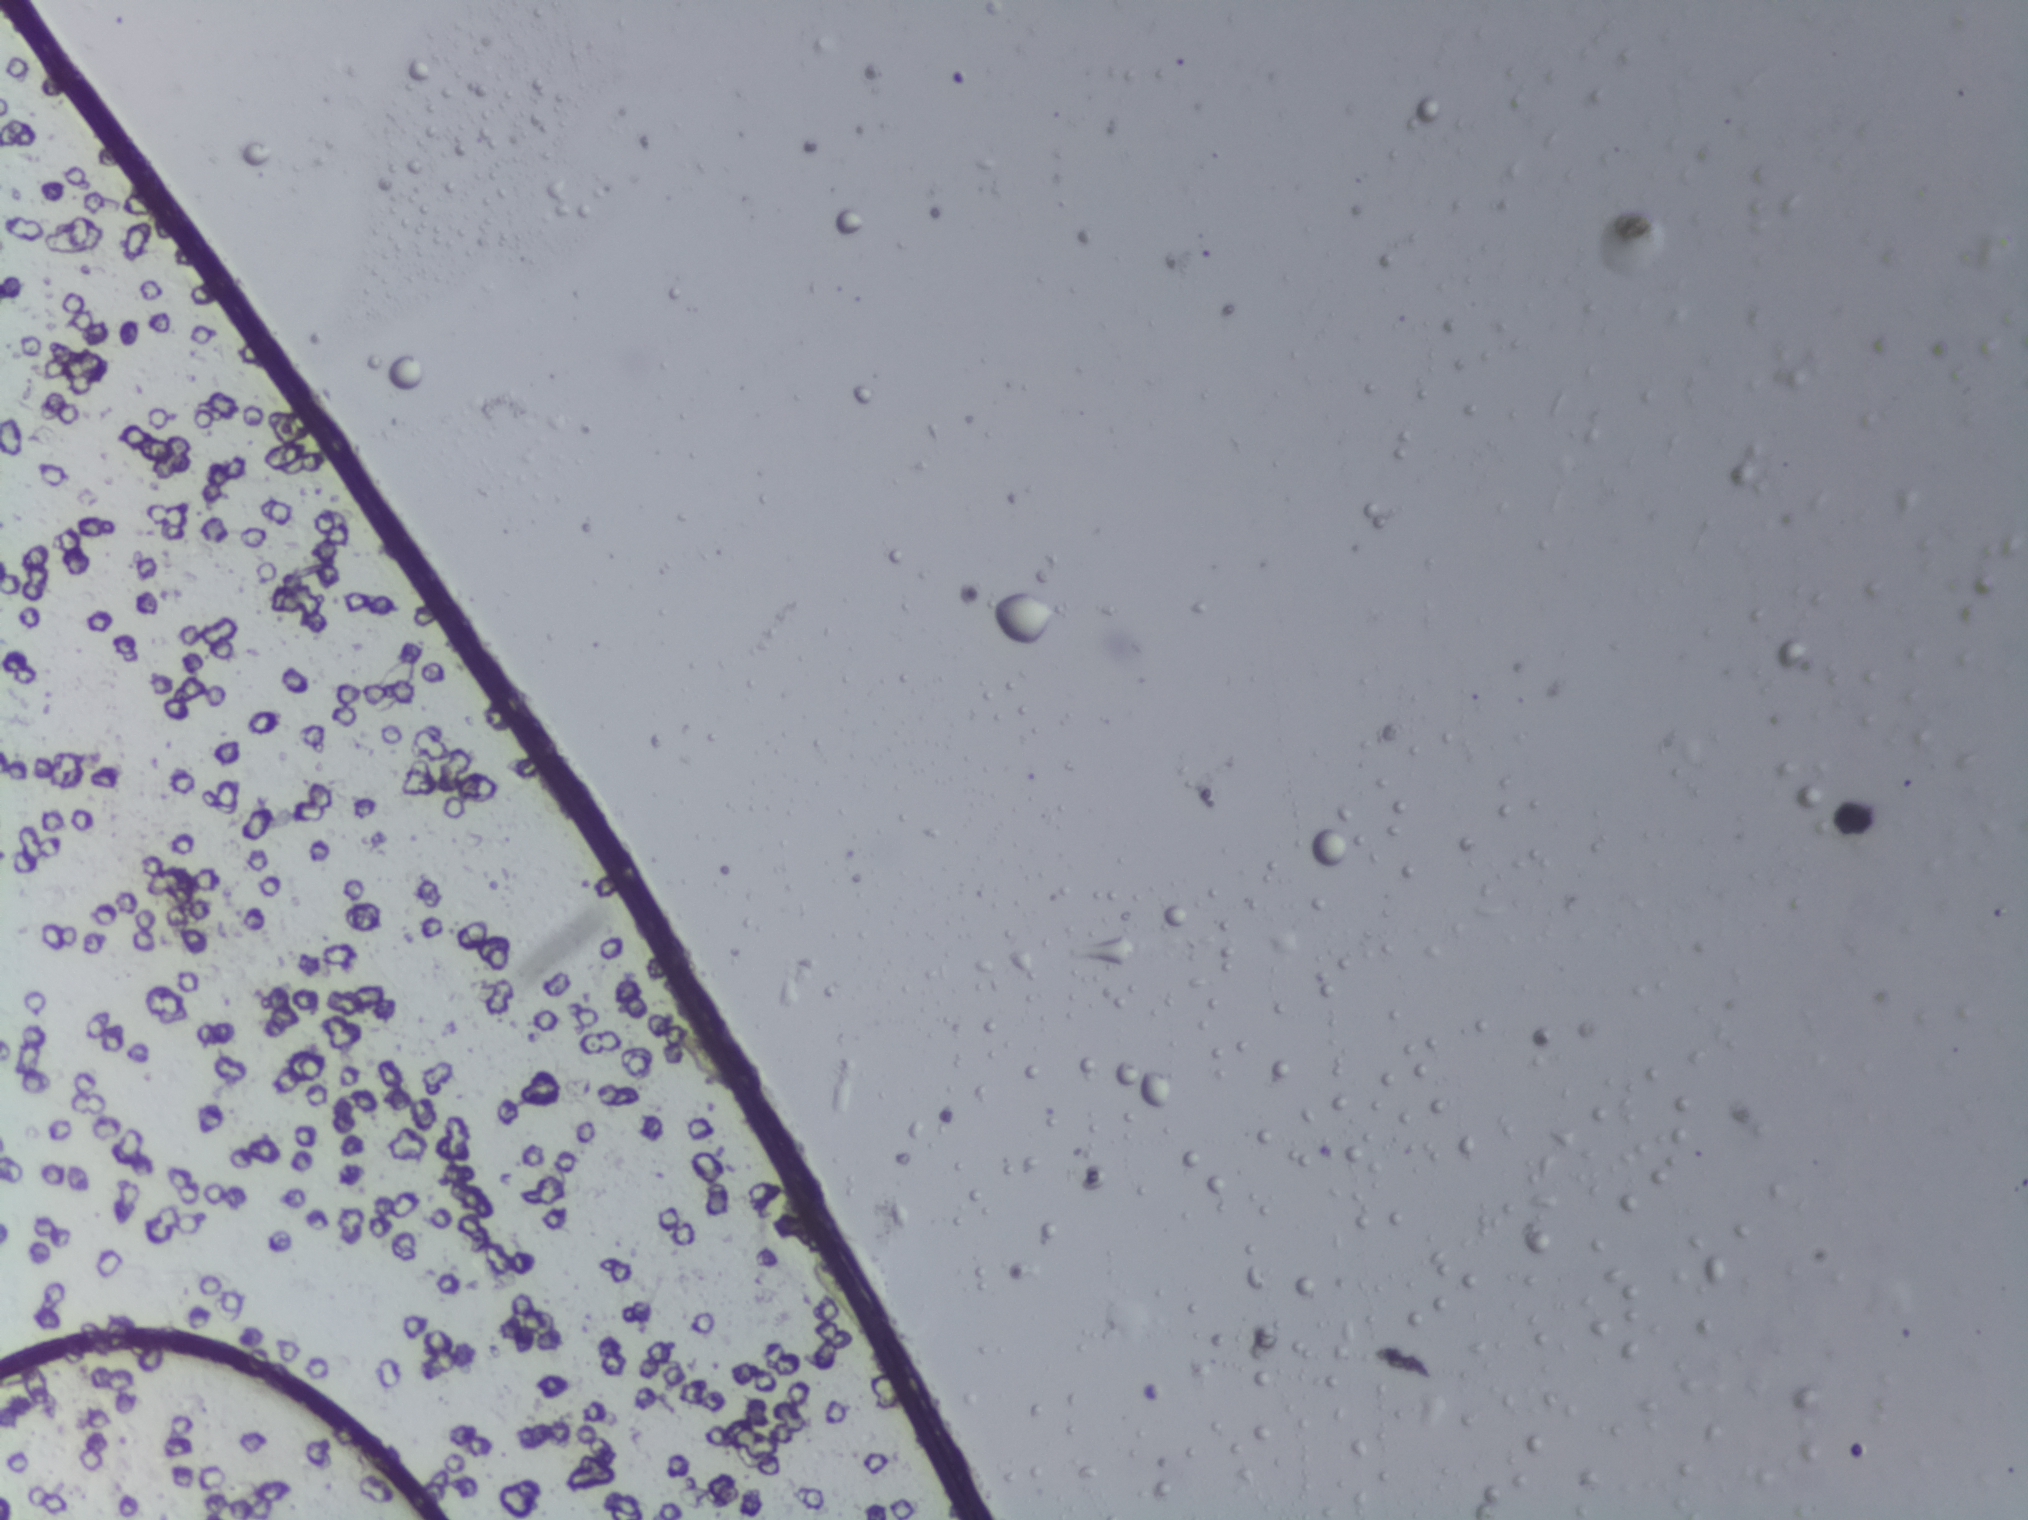
Urine filter membrane photographed through a 4× microscope objective.
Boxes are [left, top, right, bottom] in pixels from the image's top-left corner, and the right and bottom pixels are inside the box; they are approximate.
The expert annotation marks no Schistosoma egg in this field of view.